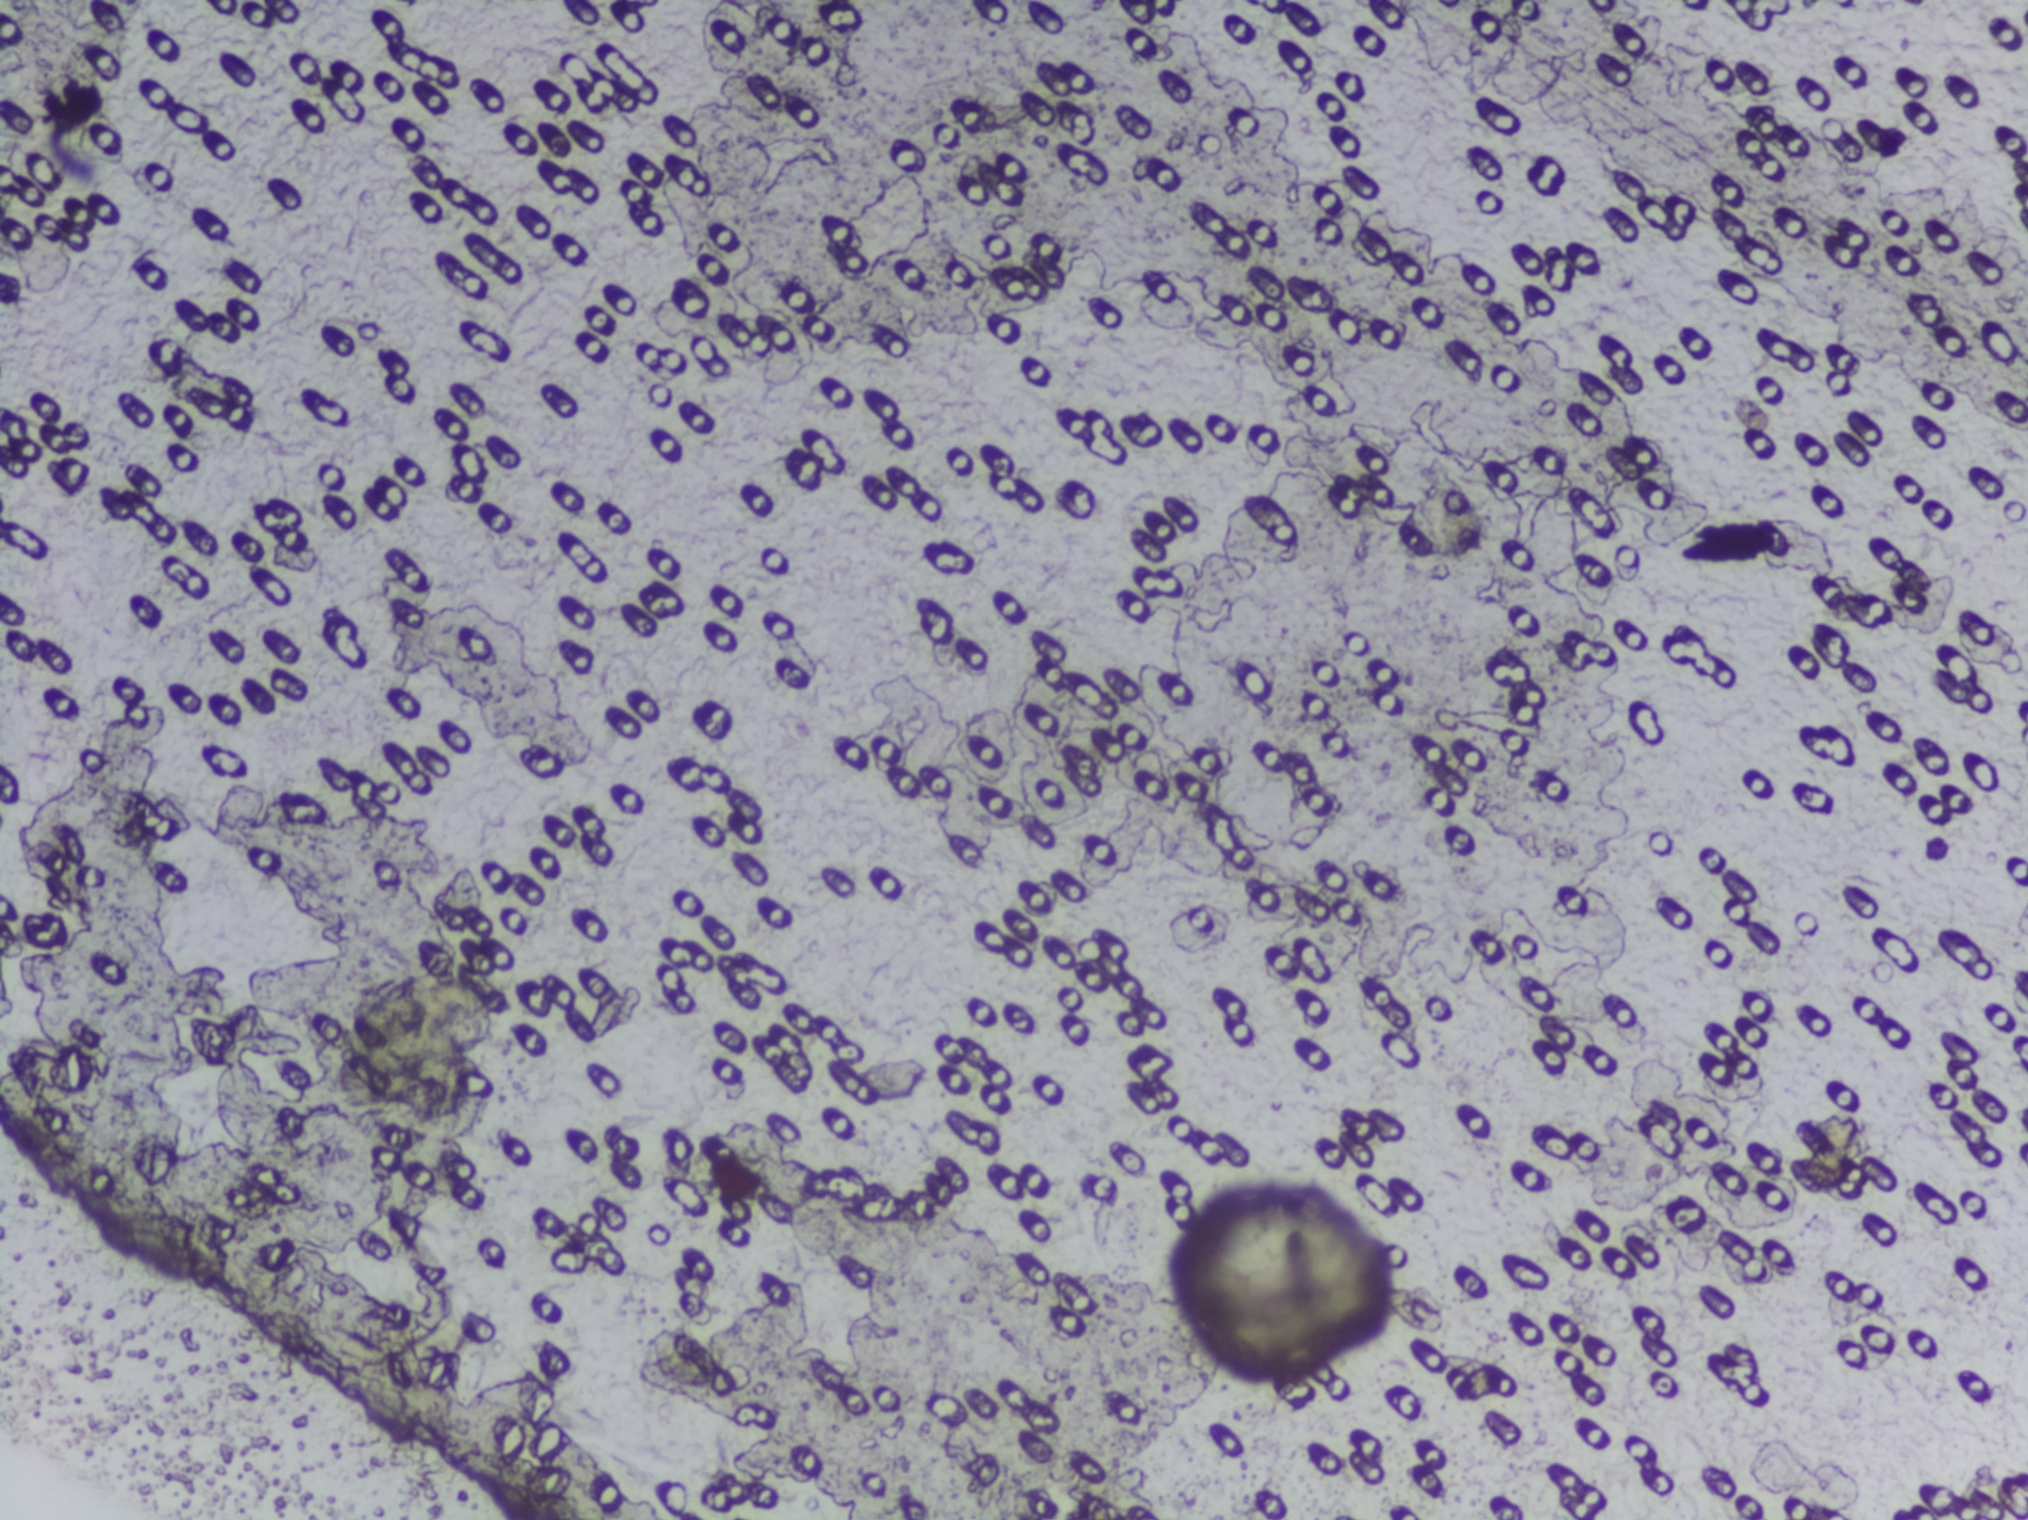
Urine filtration membrane under a 4× objective, photographed by an automated digital microscope.
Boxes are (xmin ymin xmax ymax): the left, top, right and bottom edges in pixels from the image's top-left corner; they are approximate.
The expert annotation outlines no Schistosoma egg in this image.